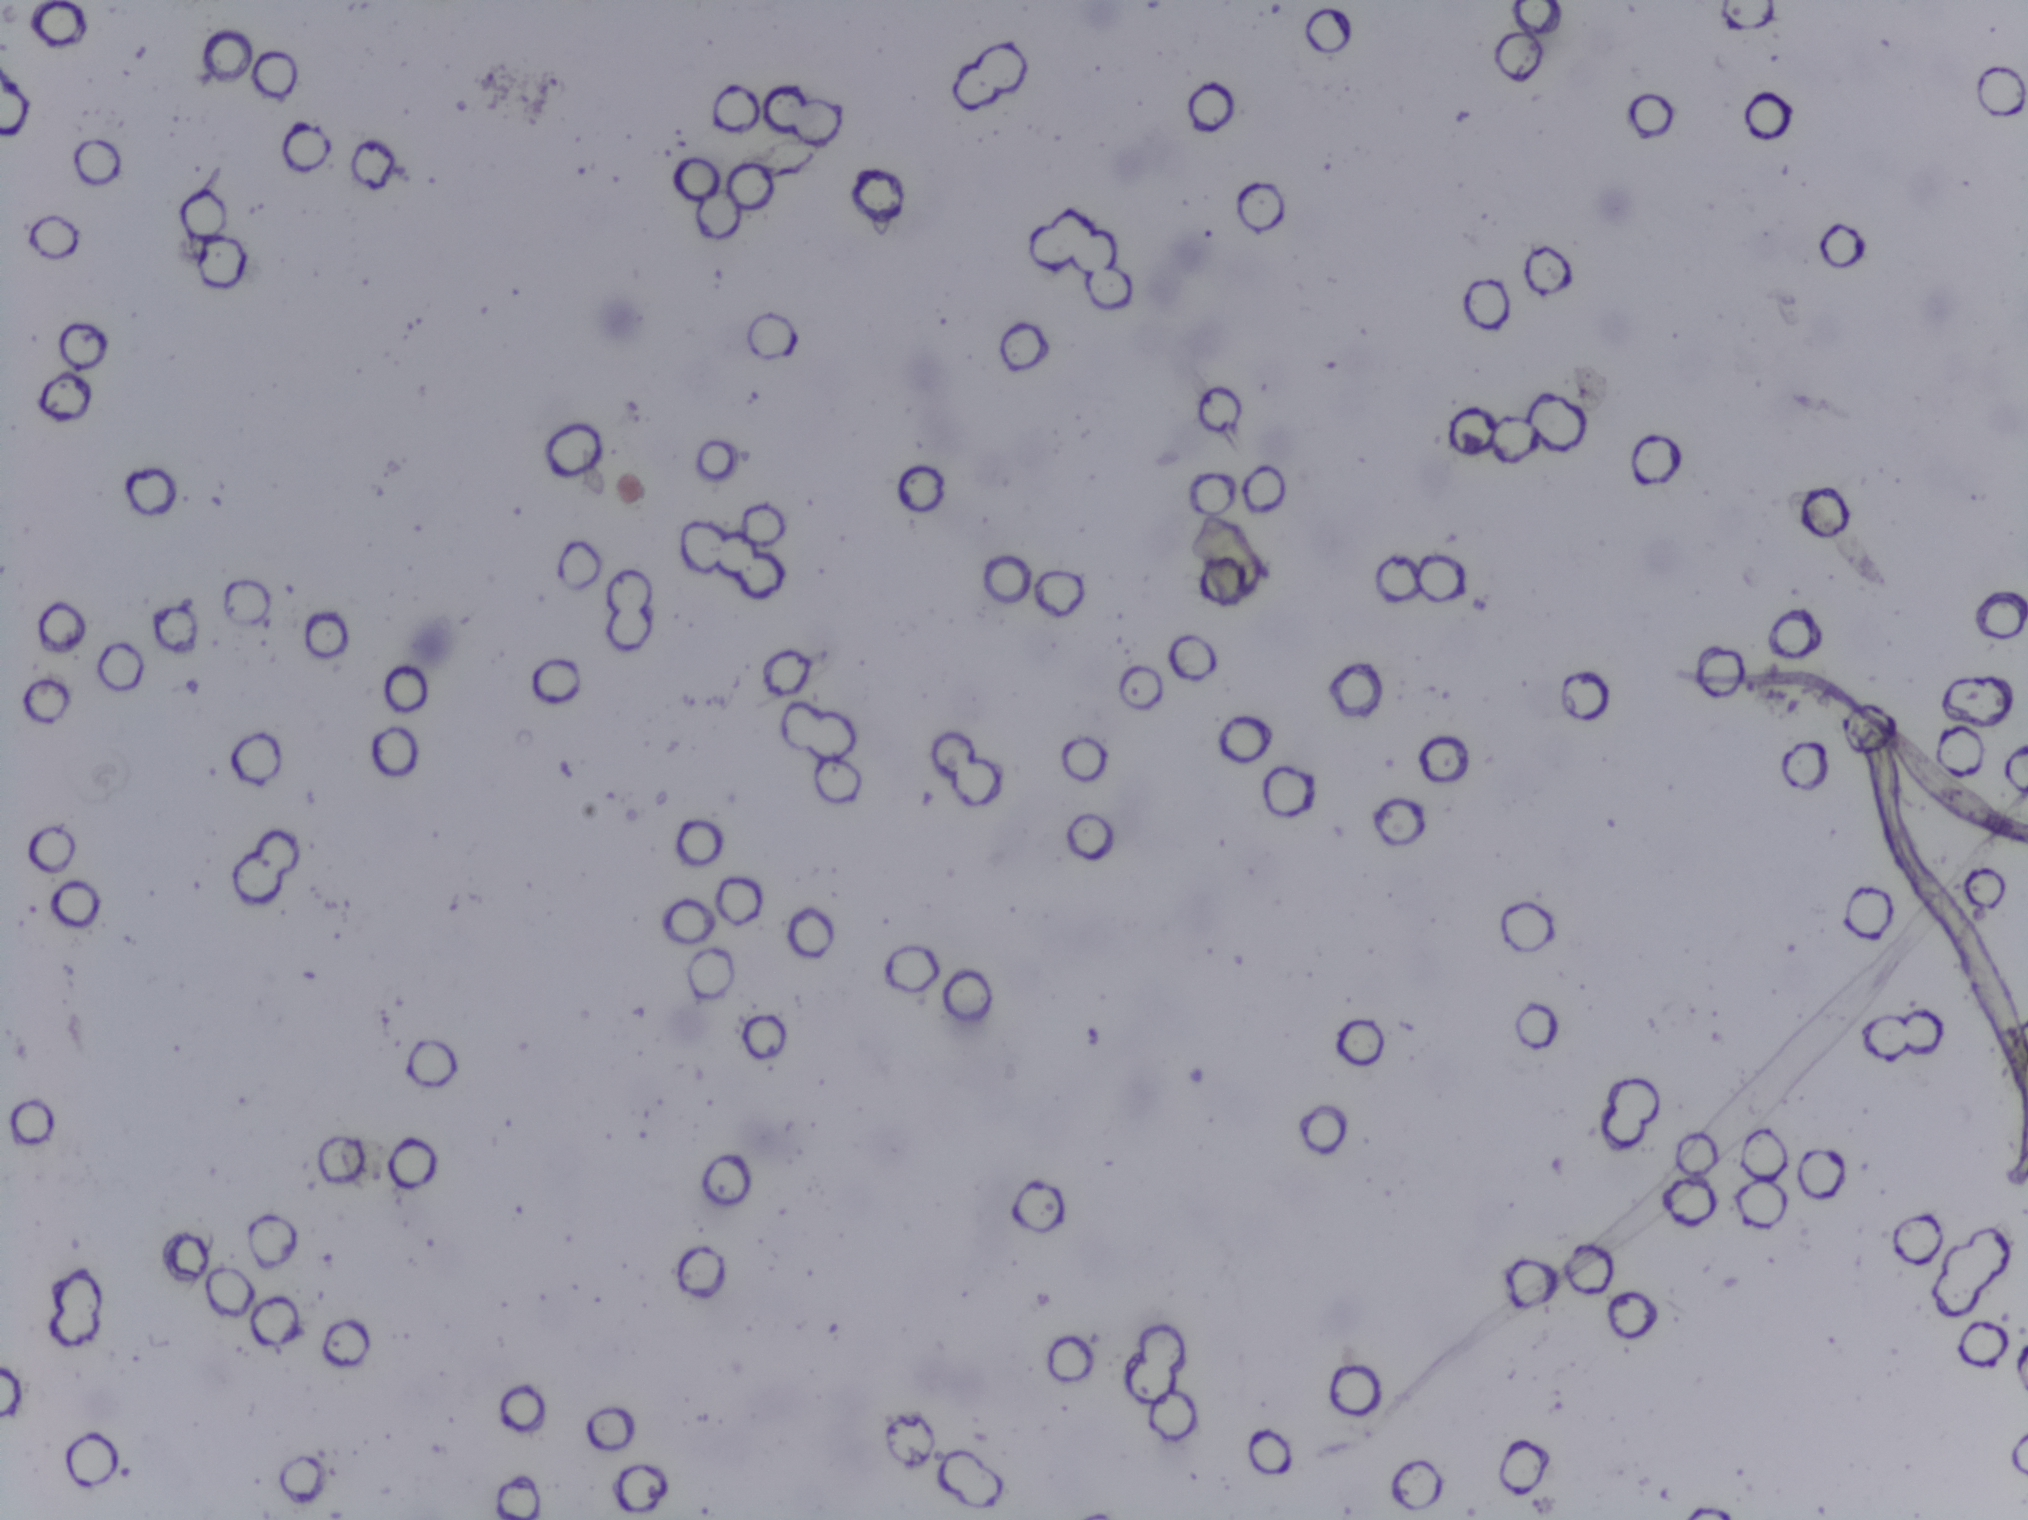
Microscope photograph (4× objective) of a membrane that a urine sample was filtered through.
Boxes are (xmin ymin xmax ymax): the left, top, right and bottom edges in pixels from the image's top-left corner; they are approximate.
No Schistosoma egg is outlined in this image's expert annotation.